One field of view of a urine filter membrane, 4× objective, 2028 × 1520 pixels.
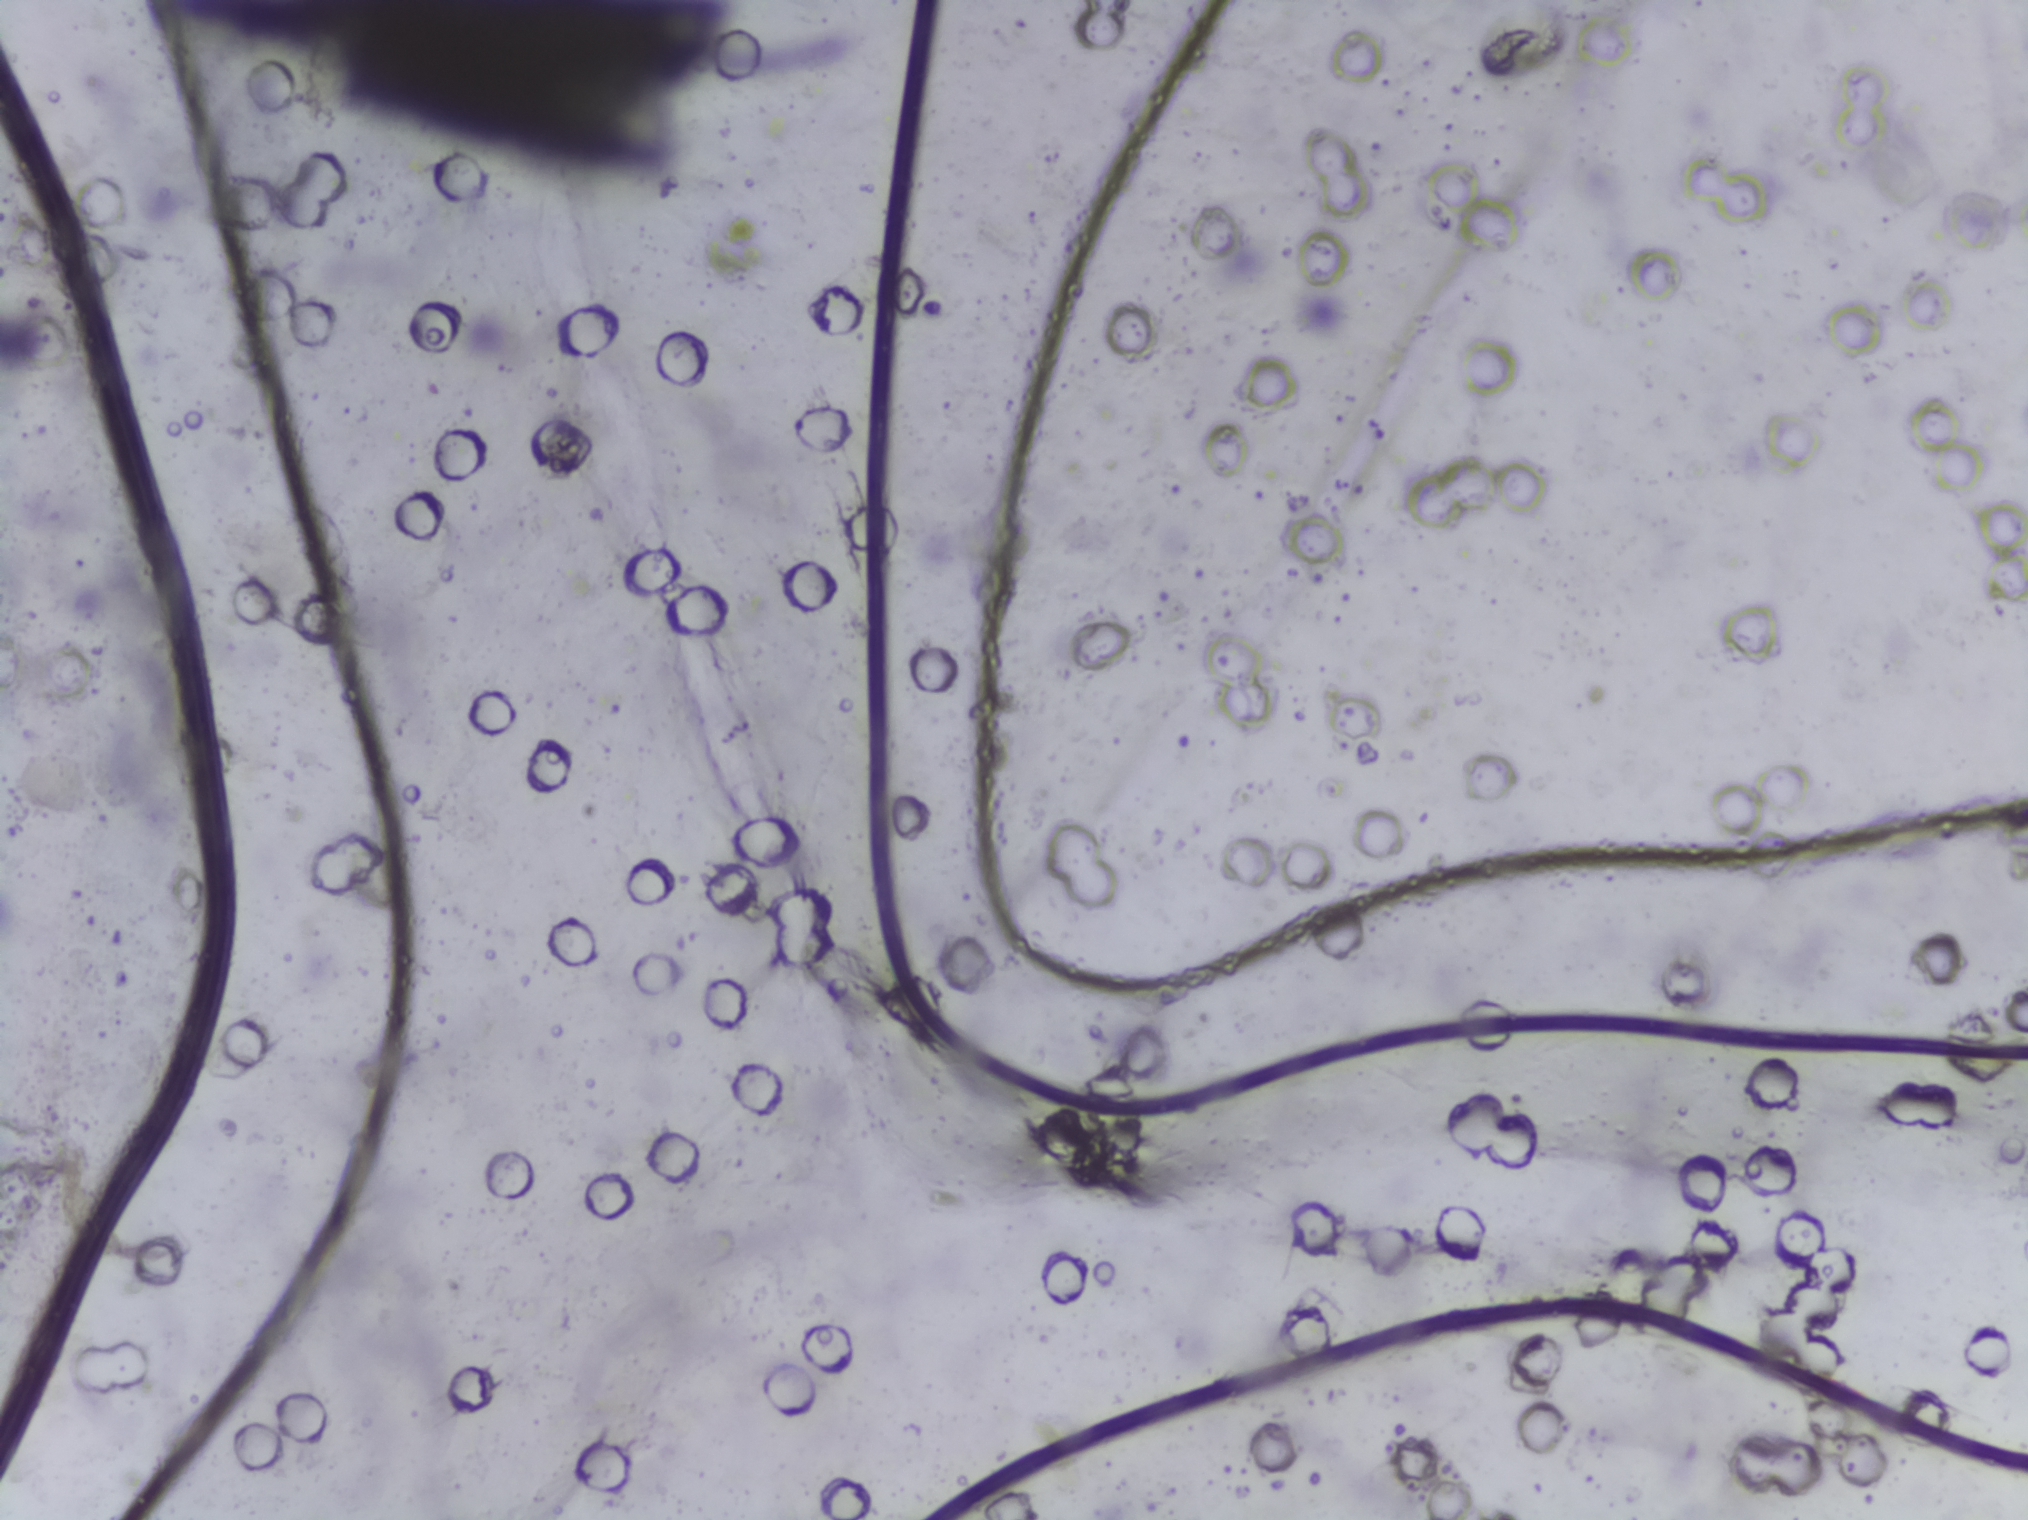
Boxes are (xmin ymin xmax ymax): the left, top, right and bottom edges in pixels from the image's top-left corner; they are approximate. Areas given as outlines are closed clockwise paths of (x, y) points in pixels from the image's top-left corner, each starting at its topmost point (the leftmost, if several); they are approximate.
No area of this image was outlined as a Schistosoma egg.